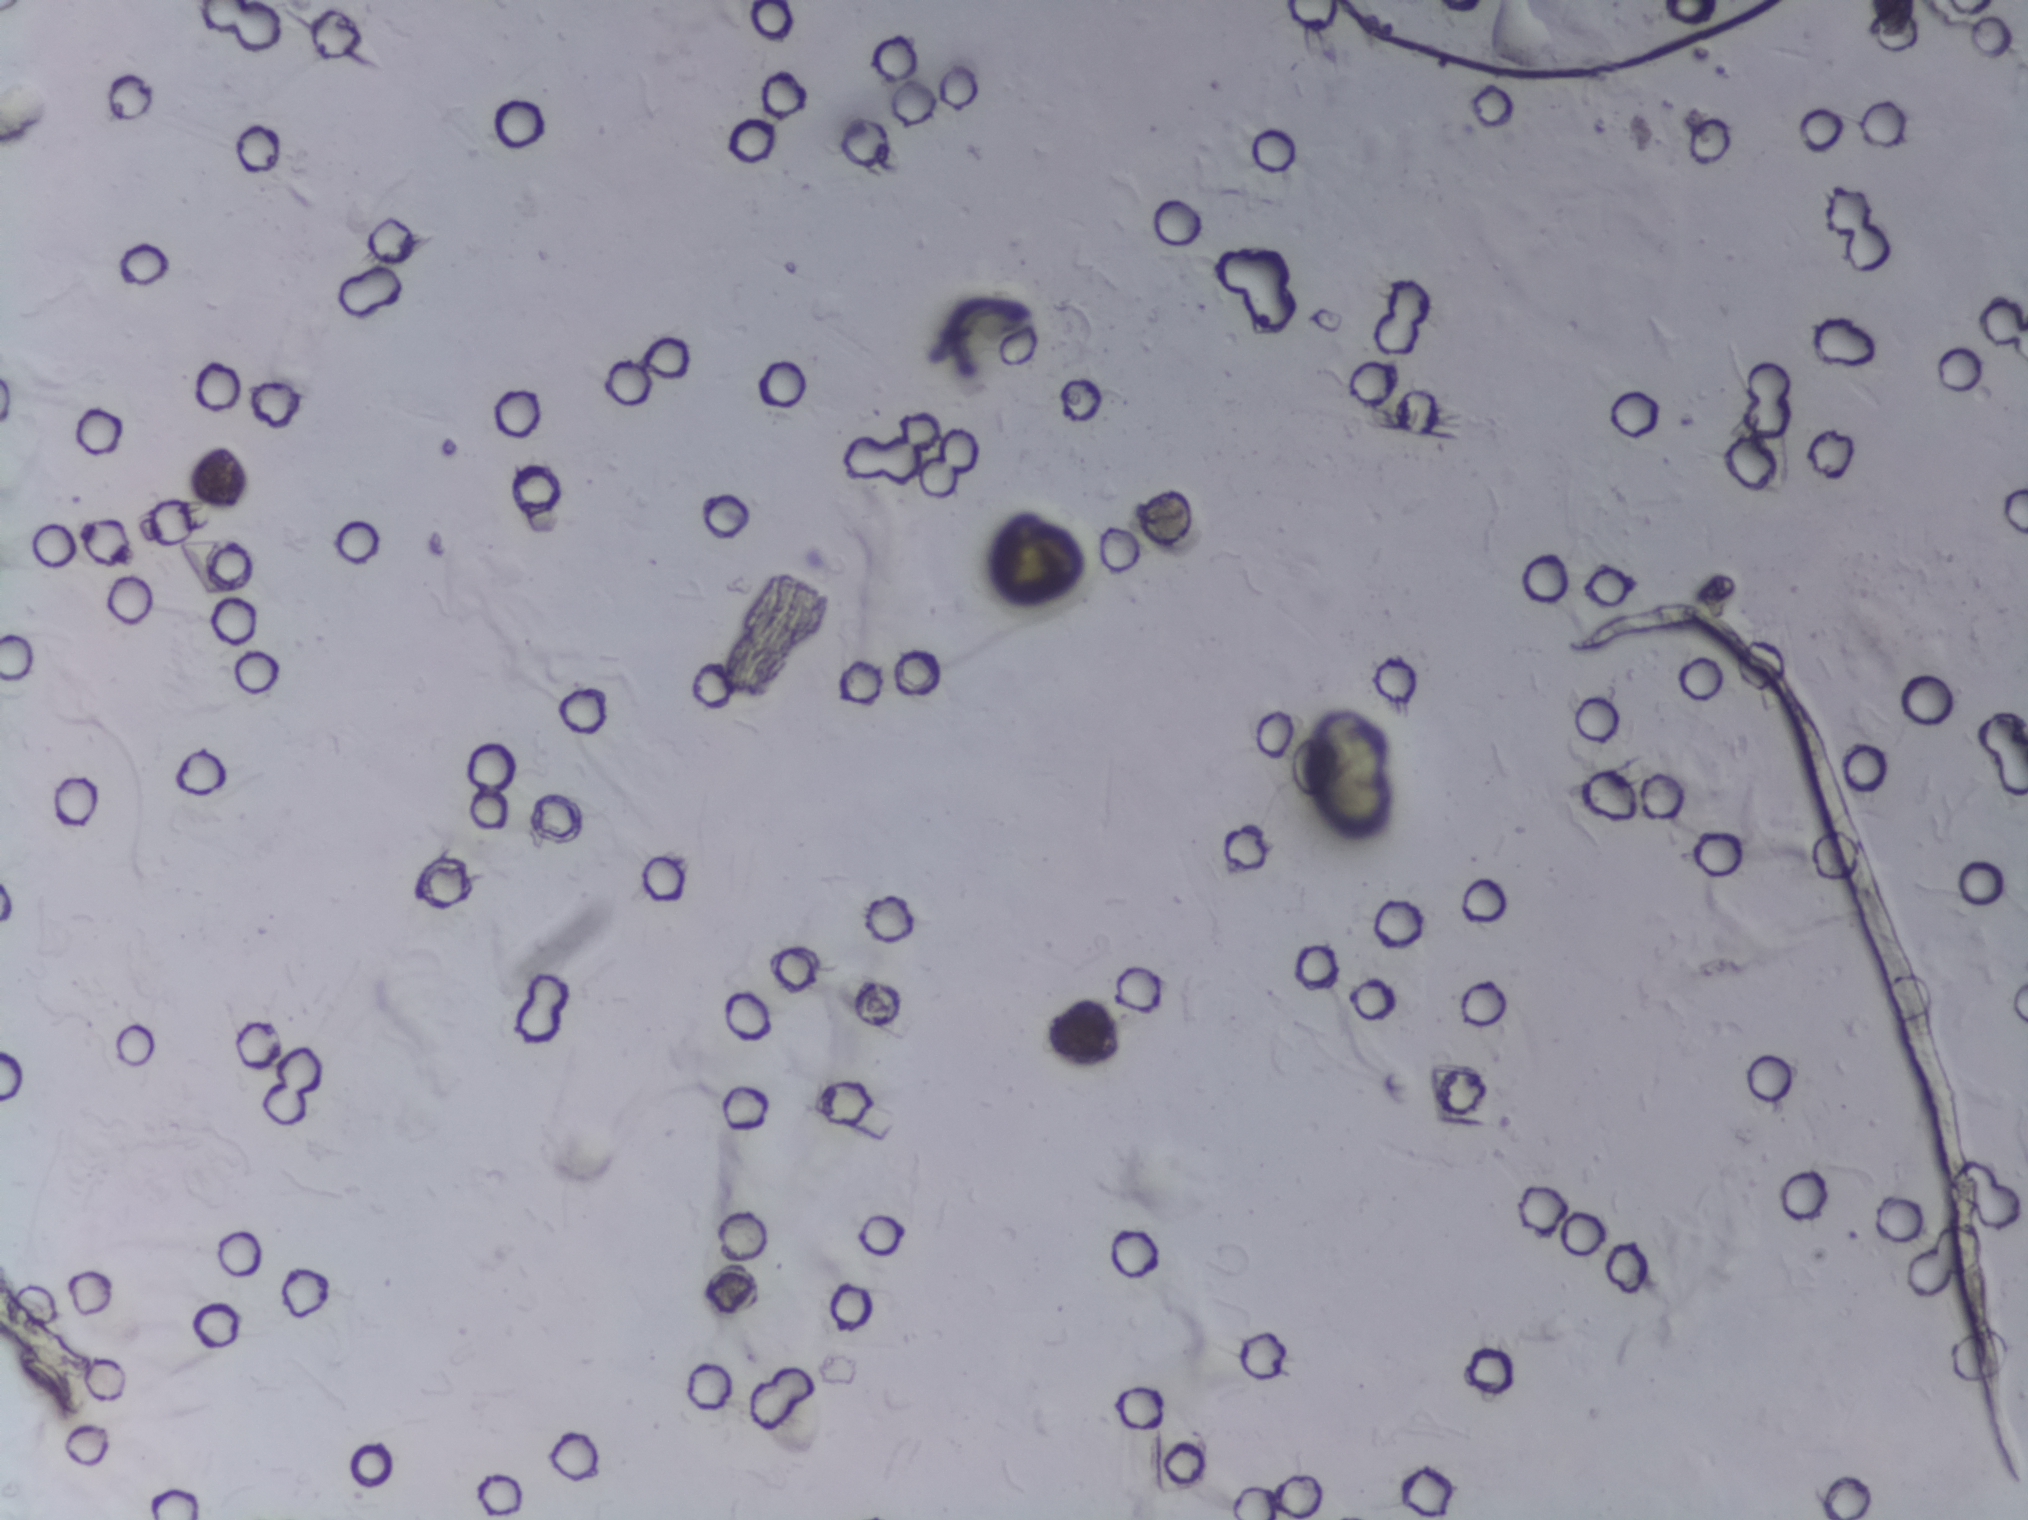
Microscope photograph (4× objective) of a membrane that a urine sample was filtered through.
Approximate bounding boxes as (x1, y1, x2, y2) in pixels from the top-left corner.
Schistosoma eggs, outlined areas: (1300, 698, 1399, 847). A single outlined area may contain several eggs.